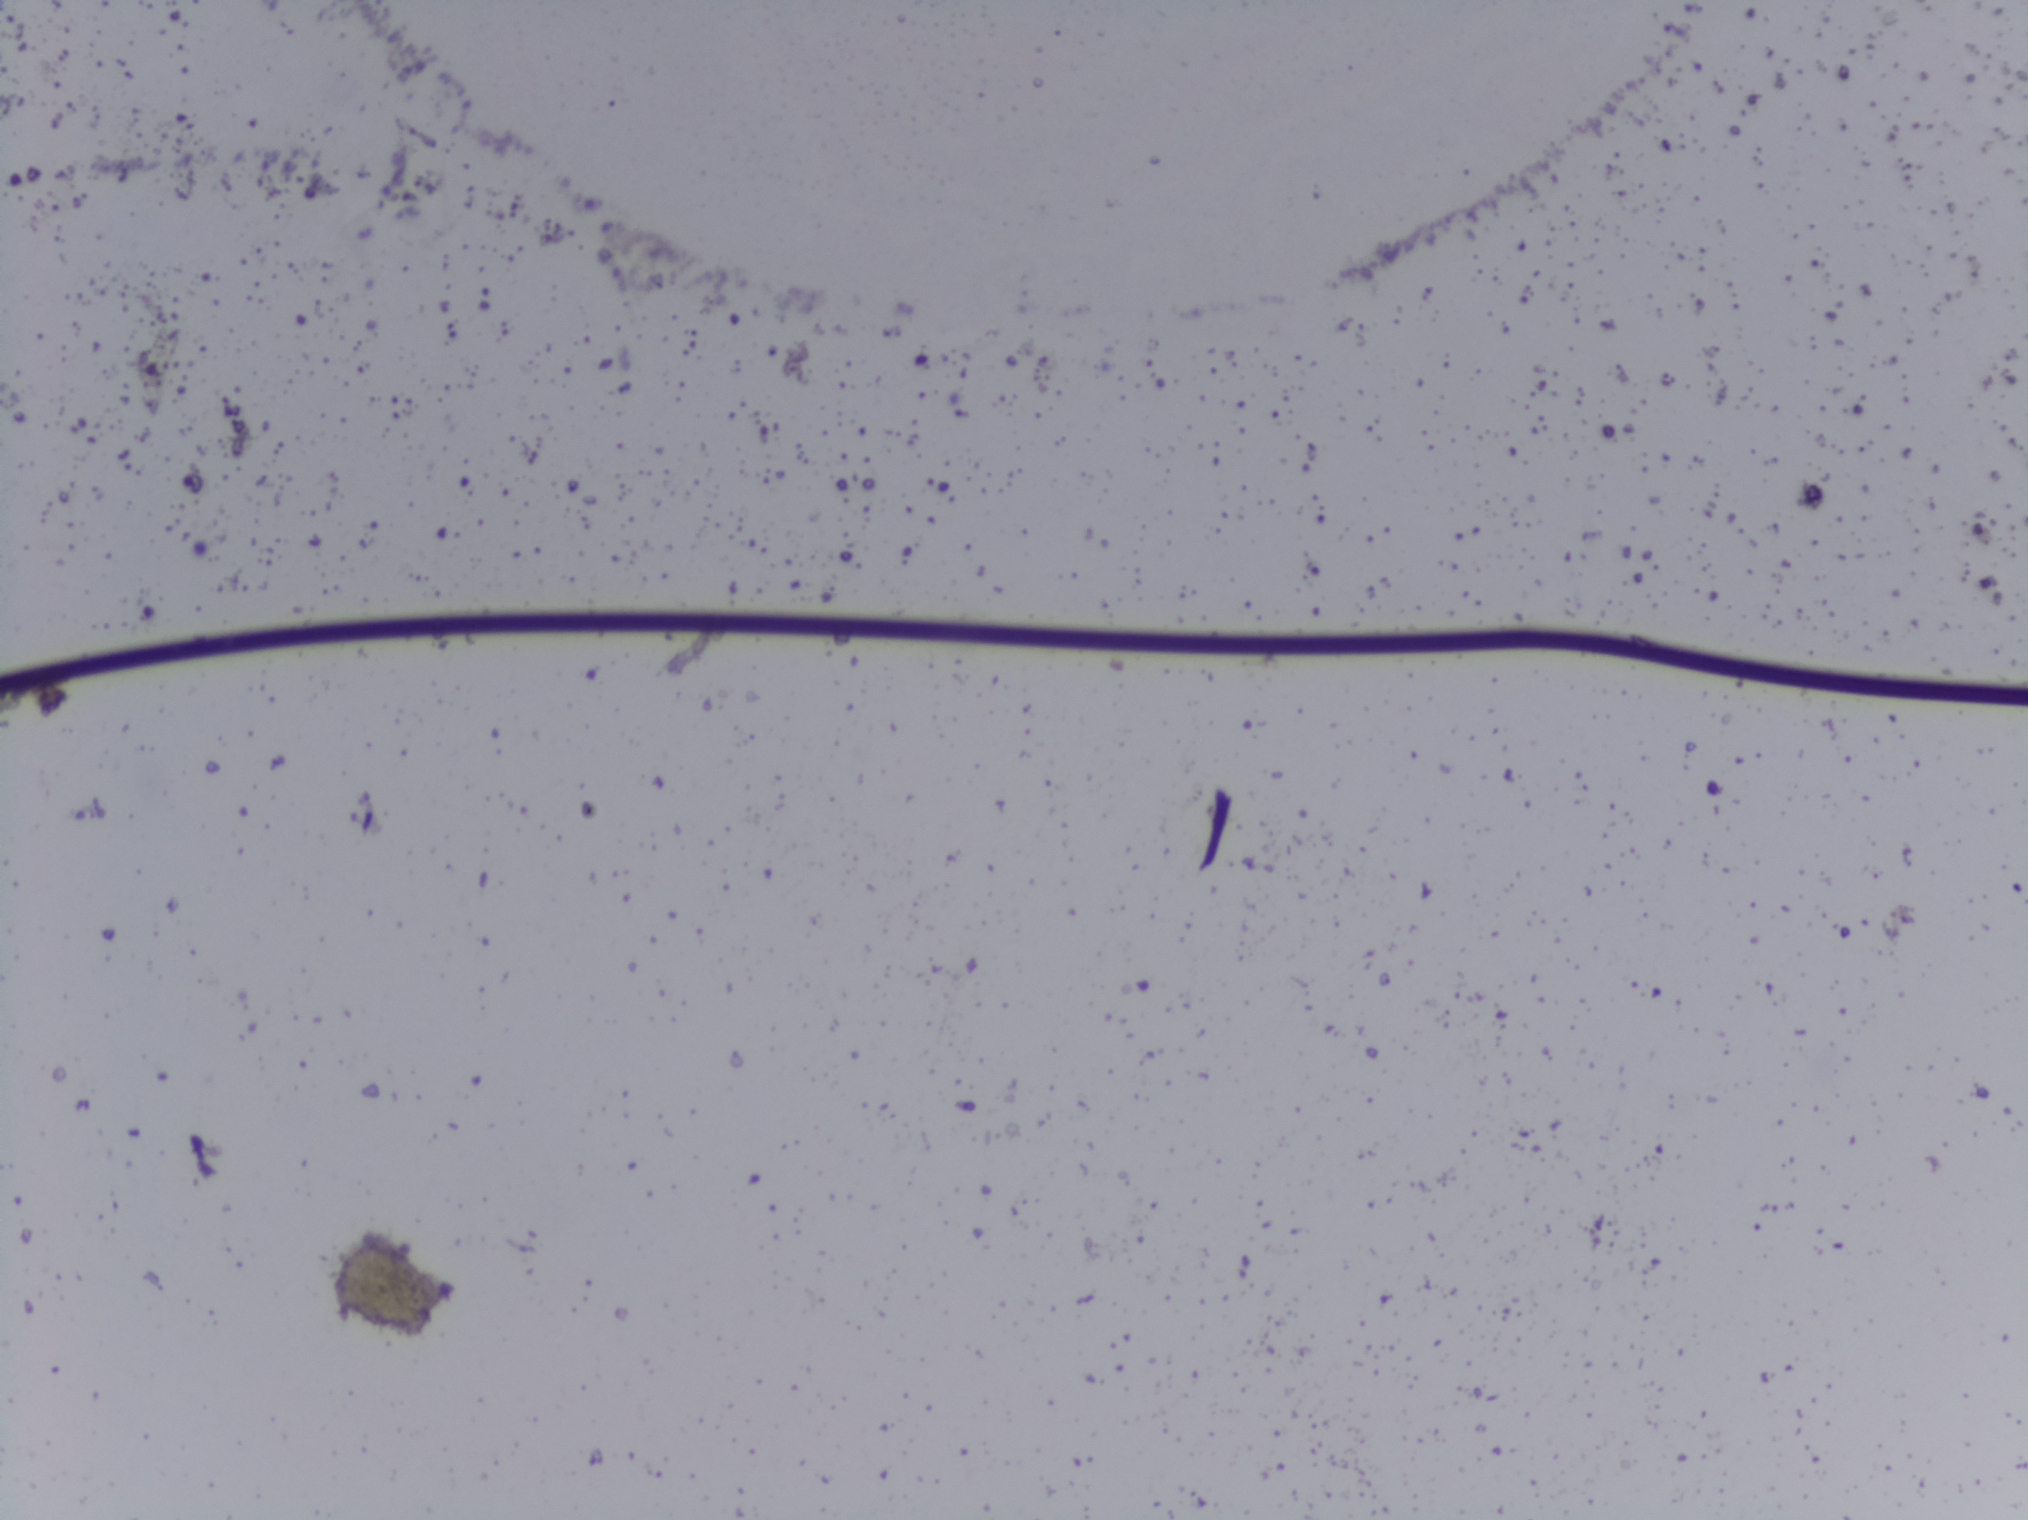
Microscope photograph (4× objective) of a membrane that a urine sample was filtered through.
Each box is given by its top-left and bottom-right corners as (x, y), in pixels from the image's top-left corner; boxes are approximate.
No area of this image was outlined as a Schistosoma egg.